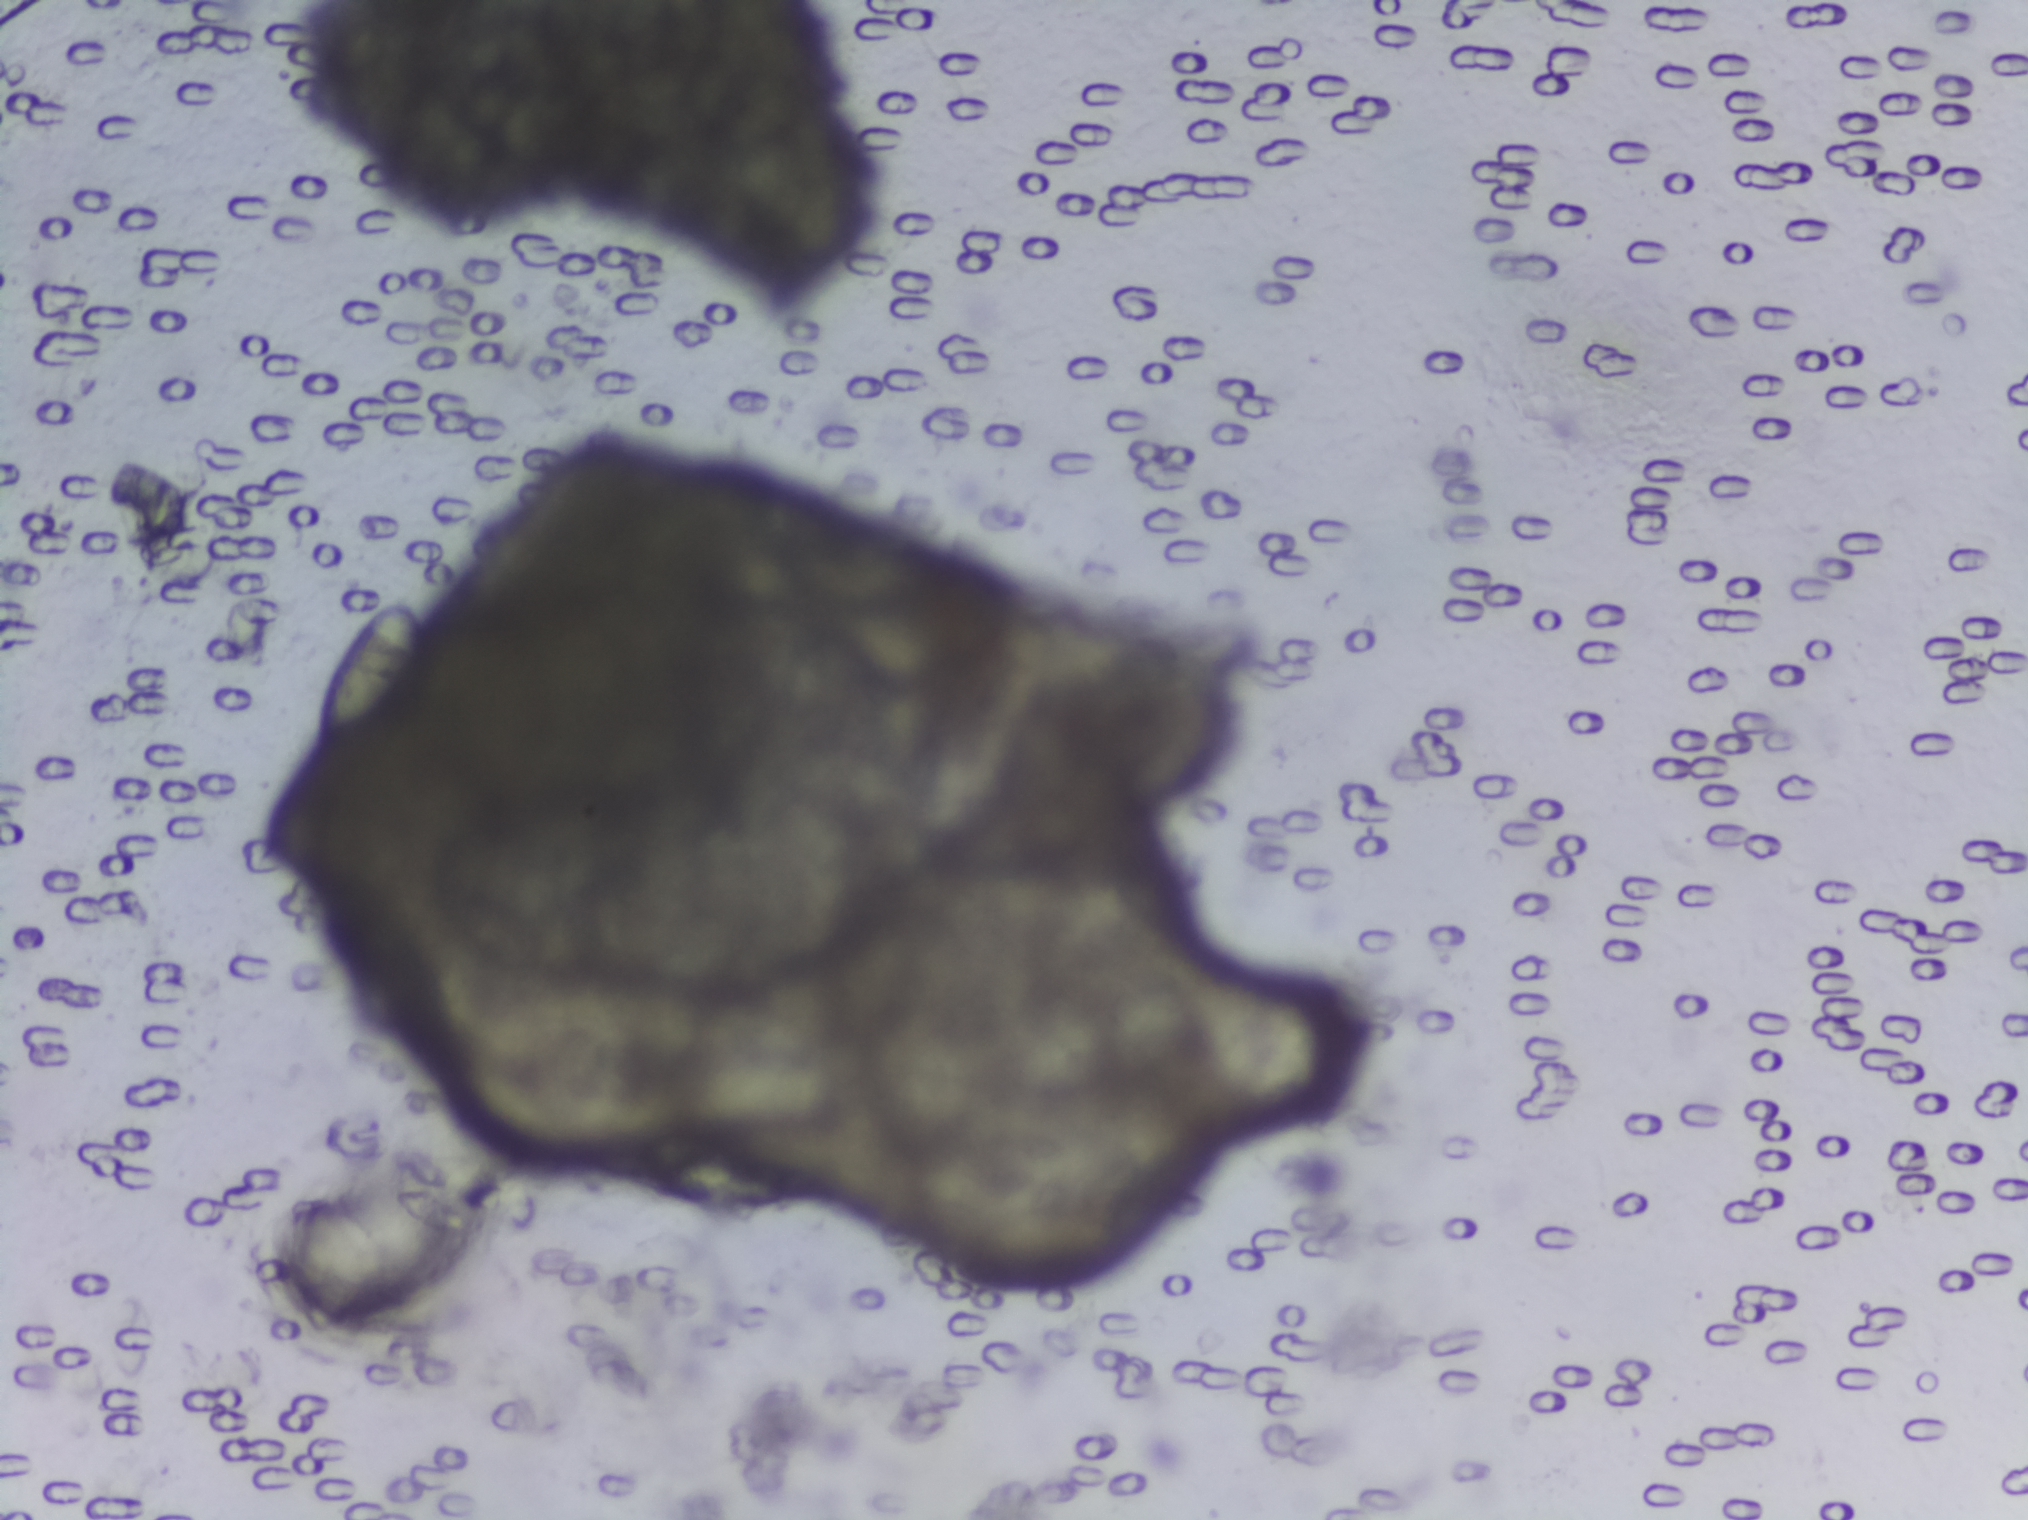
Photograph from an automated digital microscope: urine filter membrane, 4× objective.
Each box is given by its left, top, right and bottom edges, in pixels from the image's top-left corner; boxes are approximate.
Schistosoma eggs are outlined in the expert annotation at (left=312, top=590, right=421, bottom=733). An outlined area can hold more than one egg.